One field of view of a urine filter membrane, 4× objective, 2028 × 1520 pixels.
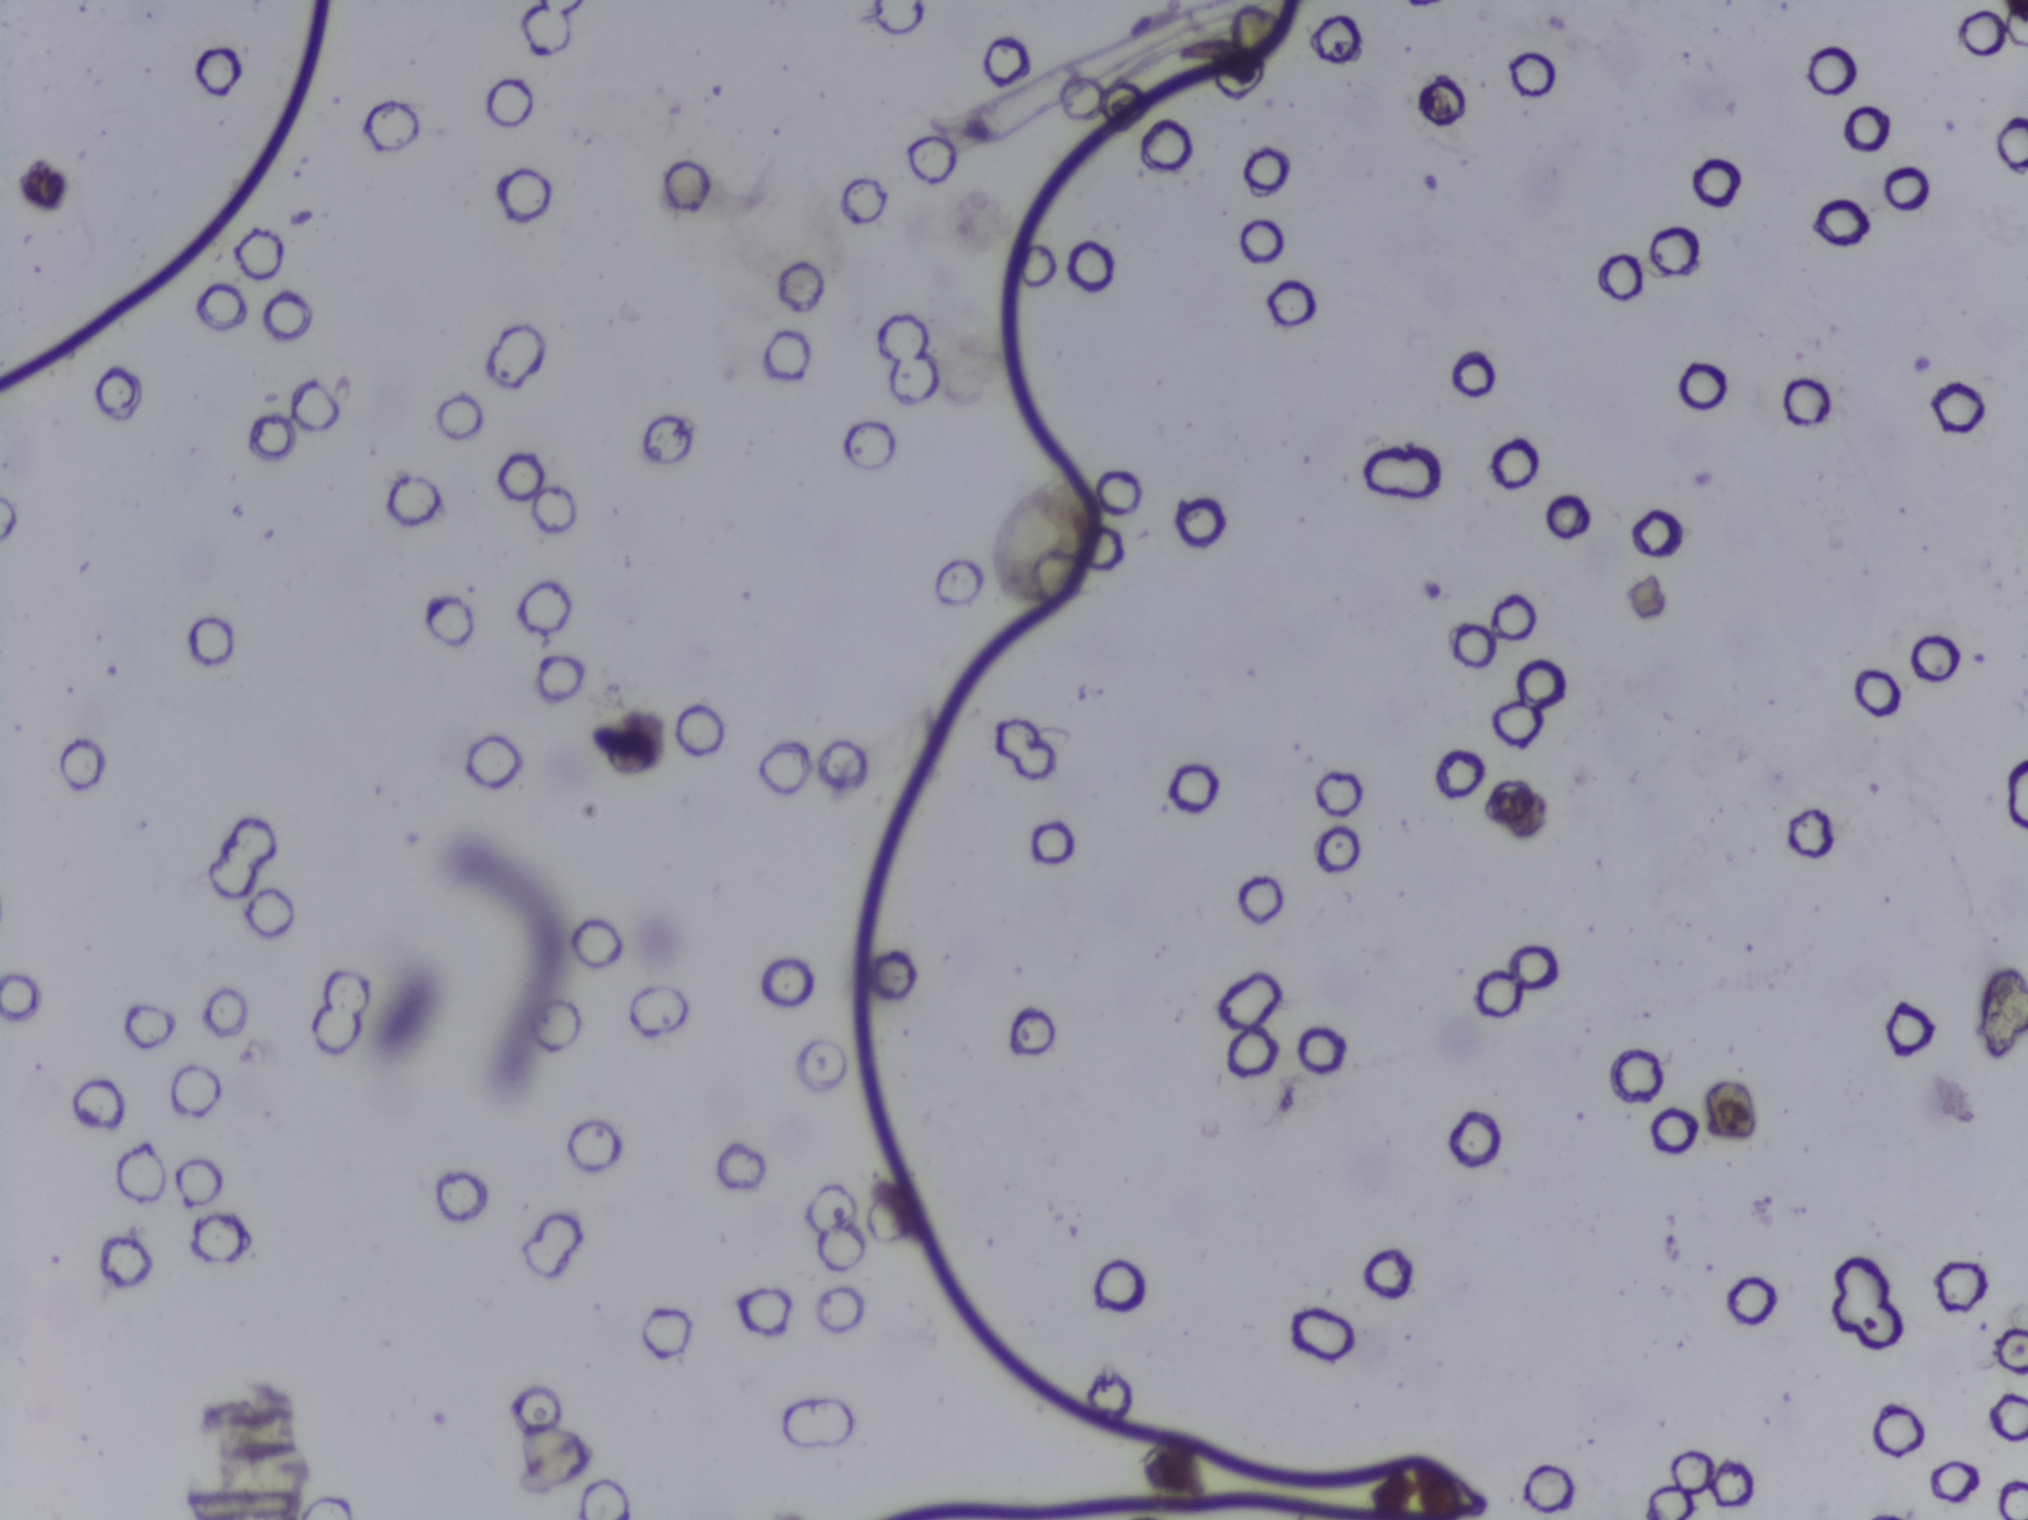
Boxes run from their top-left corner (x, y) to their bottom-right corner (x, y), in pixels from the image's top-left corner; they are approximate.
Schistosoma eggs are outlined in one area of this image: (988, 459) to (1107, 620). About 0.5% of the image's pixels are marked (the marked pixels themselves, not the box around them). A single outlined area may contain several eggs. A marked egg may occasionally be S. mansoni rather than S. haematobium.